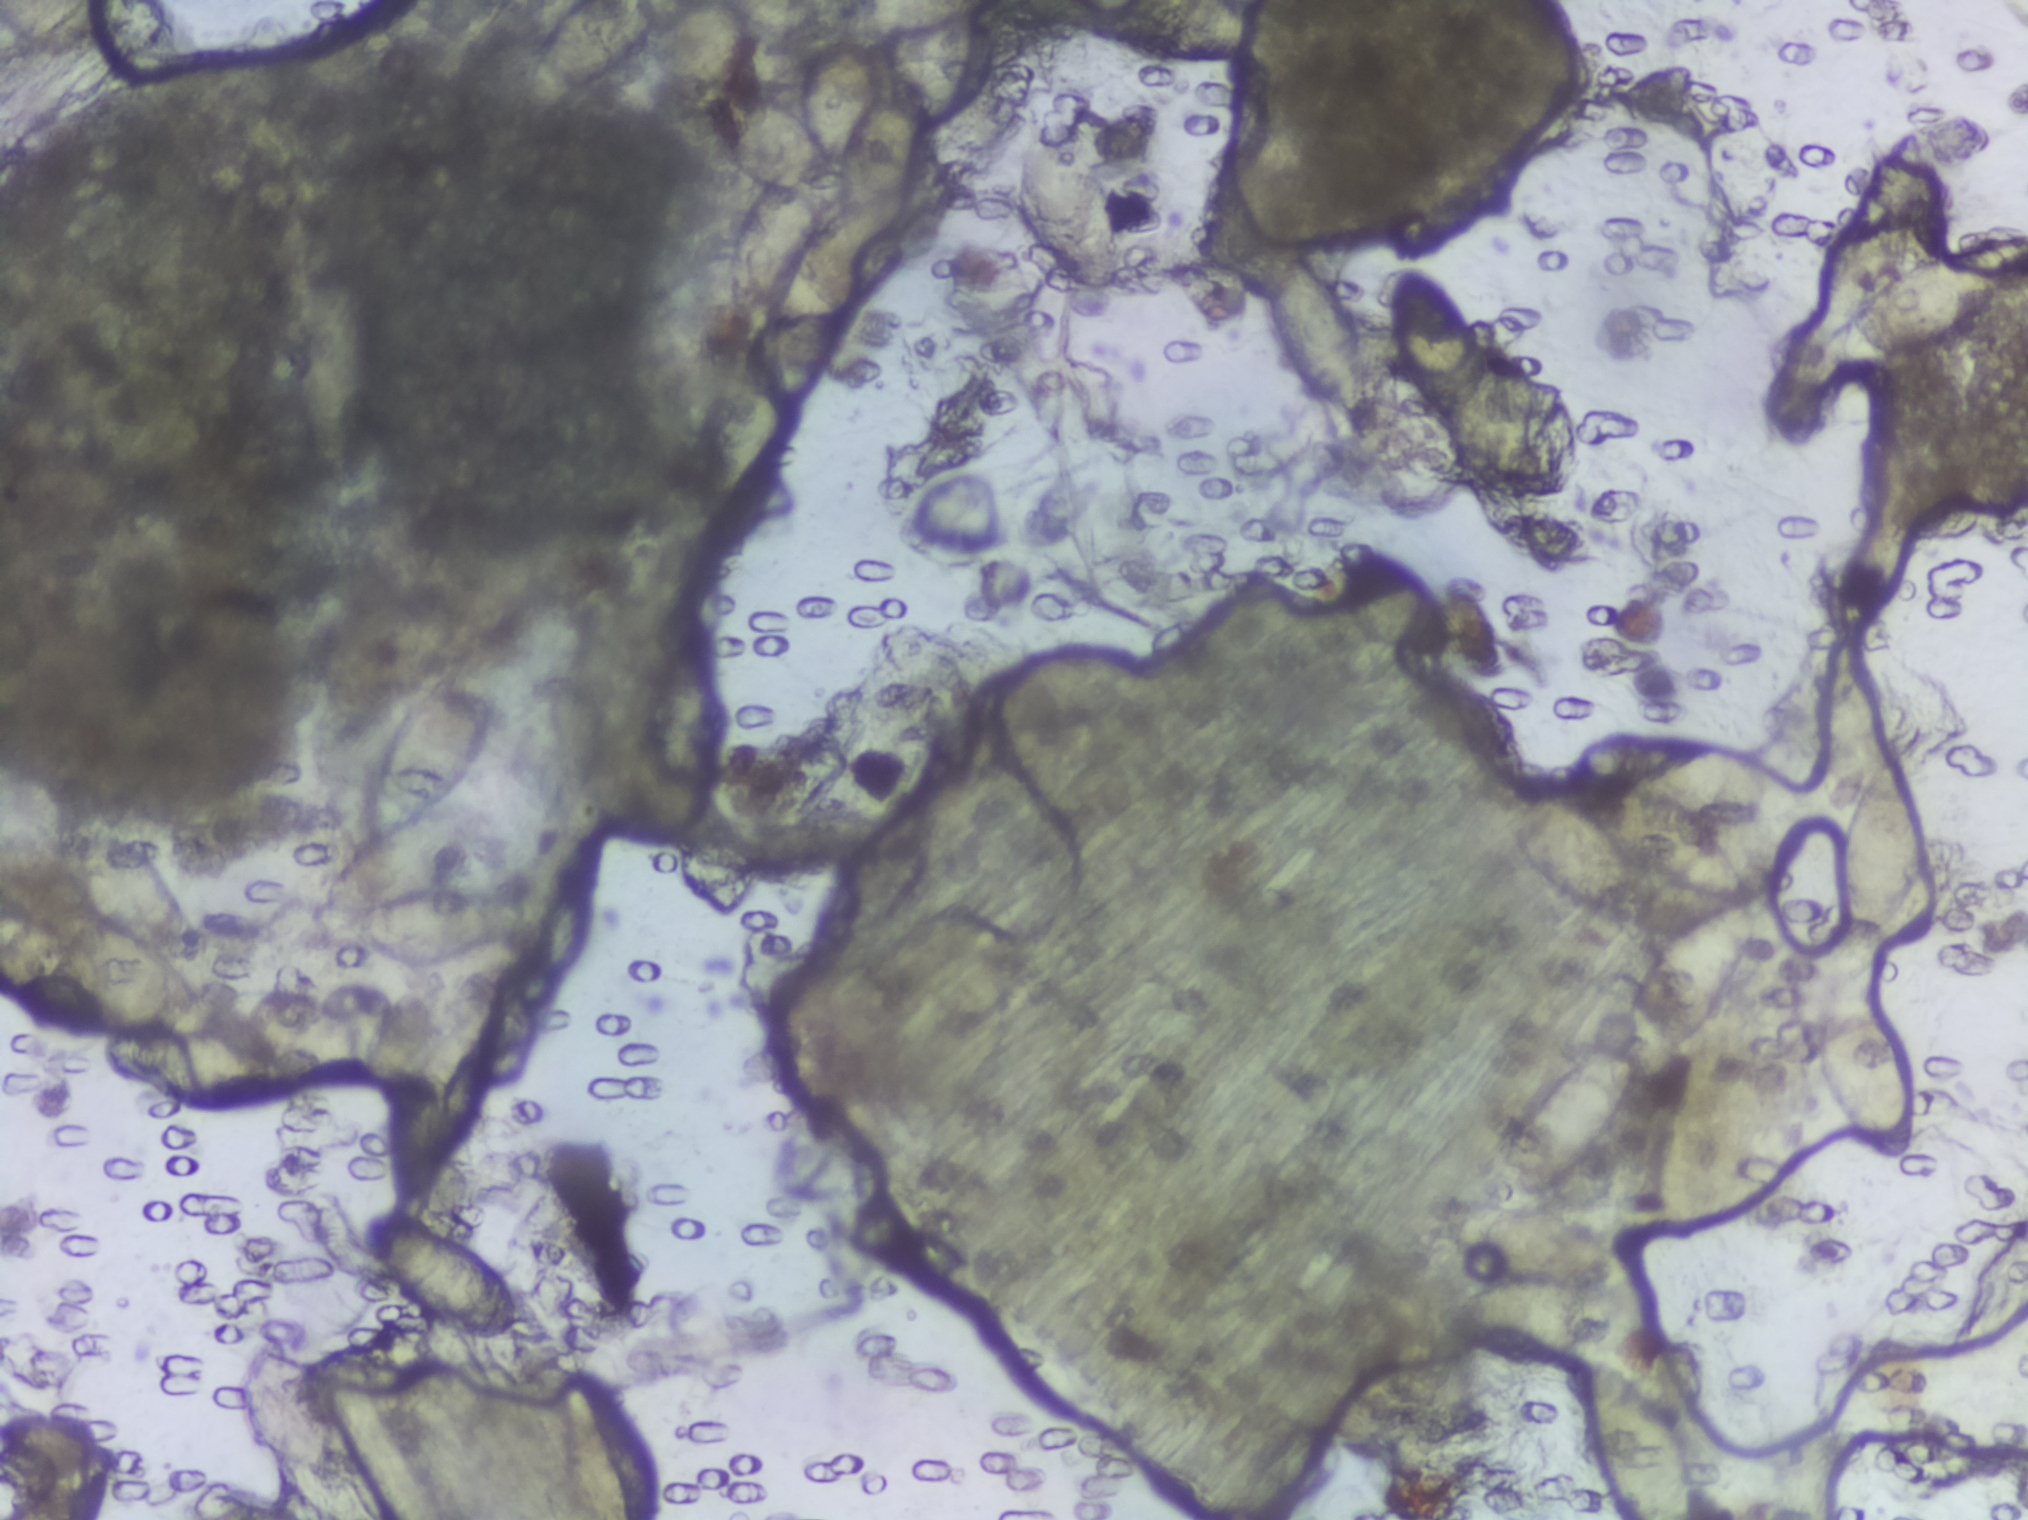
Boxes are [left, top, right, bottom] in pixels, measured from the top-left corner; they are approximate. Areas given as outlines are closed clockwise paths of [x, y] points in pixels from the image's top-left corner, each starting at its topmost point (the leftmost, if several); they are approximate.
Schistosoma eggs are outlined in 12 areas of this image, listed from left to right: box [0, 801, 292, 1111] (reaching the left edge of the frame); box [309, 672, 530, 968]; box [362, 1212, 528, 1351]; outline [567, 0], [753, 0], [760, 6], [760, 34], [744, 84], [772, 91], [793, 107], [797, 80], [810, 61], [845, 34], [833, 21], [851, 3], [990, 0], [976, 17], [974, 48], [1022, 46], [1039, 64], [1039, 102], [1068, 117], [1110, 189], [1129, 247], [1124, 291], [1085, 297], [1049, 274], [1008, 208], [1009, 152], [956, 189], [922, 175], [907, 189], [918, 203], [923, 242], [898, 275], [853, 312], [805, 325], [735, 330], [734, 235], [759, 187], [726, 164], [711, 124], [687, 123], [672, 113], [649, 69], [652, 42], [558, 107], [528, 103], [520, 89], [525, 46], [541, 20] (eggs clustered together; reaching the top edge of the frame); box [1067, 0, 1257, 63] (reaching the top edge of the frame); box [1258, 241, 1377, 436]; box [1386, 264, 1487, 426]; outline [1649, 727], [1720, 733], [1763, 758], [1772, 782], [1768, 814], [1754, 824], [1711, 828], [1737, 859], [1747, 890], [1761, 893], [1757, 942], [1749, 966], [1699, 1036], [1664, 1064], [1642, 1066], [1625, 1120], [1600, 1160], [1537, 1201], [1576, 1214], [1623, 1251], [1630, 1269], [1627, 1312], [1600, 1338], [1568, 1354], [1534, 1365], [1500, 1364], [1455, 1344], [1430, 1318], [1442, 1297], [1504, 1278], [1446, 1248], [1429, 1230], [1427, 1208], [1527, 1201], [1494, 1178], [1499, 1140], [1512, 1113], [1570, 1050], [1620, 1035], [1627, 983], [1665, 927], [1722, 901], [1674, 889], [1633, 867], [1637, 899], [1631, 909], [1581, 915], [1520, 866], [1506, 835], [1513, 836], [1509, 810], [1527, 787], [1567, 785], [1565, 748], [1580, 736] (eggs clustered together); box [1579, 1357, 1703, 1519] (reaching the bottom edge of the frame); box [1817, 978, 1922, 1169]; box [1822, 246, 2008, 367]; box [1830, 746, 1931, 943]. Eggs that touch can end up inside the same outlined area. A marked egg may occasionally be S. mansoni rather than S. haematobium.
Photograph from an automated digital microscope: urine filter membrane, 4× objective. The image covers about 1.5 × 1.1 mm of the membrane.